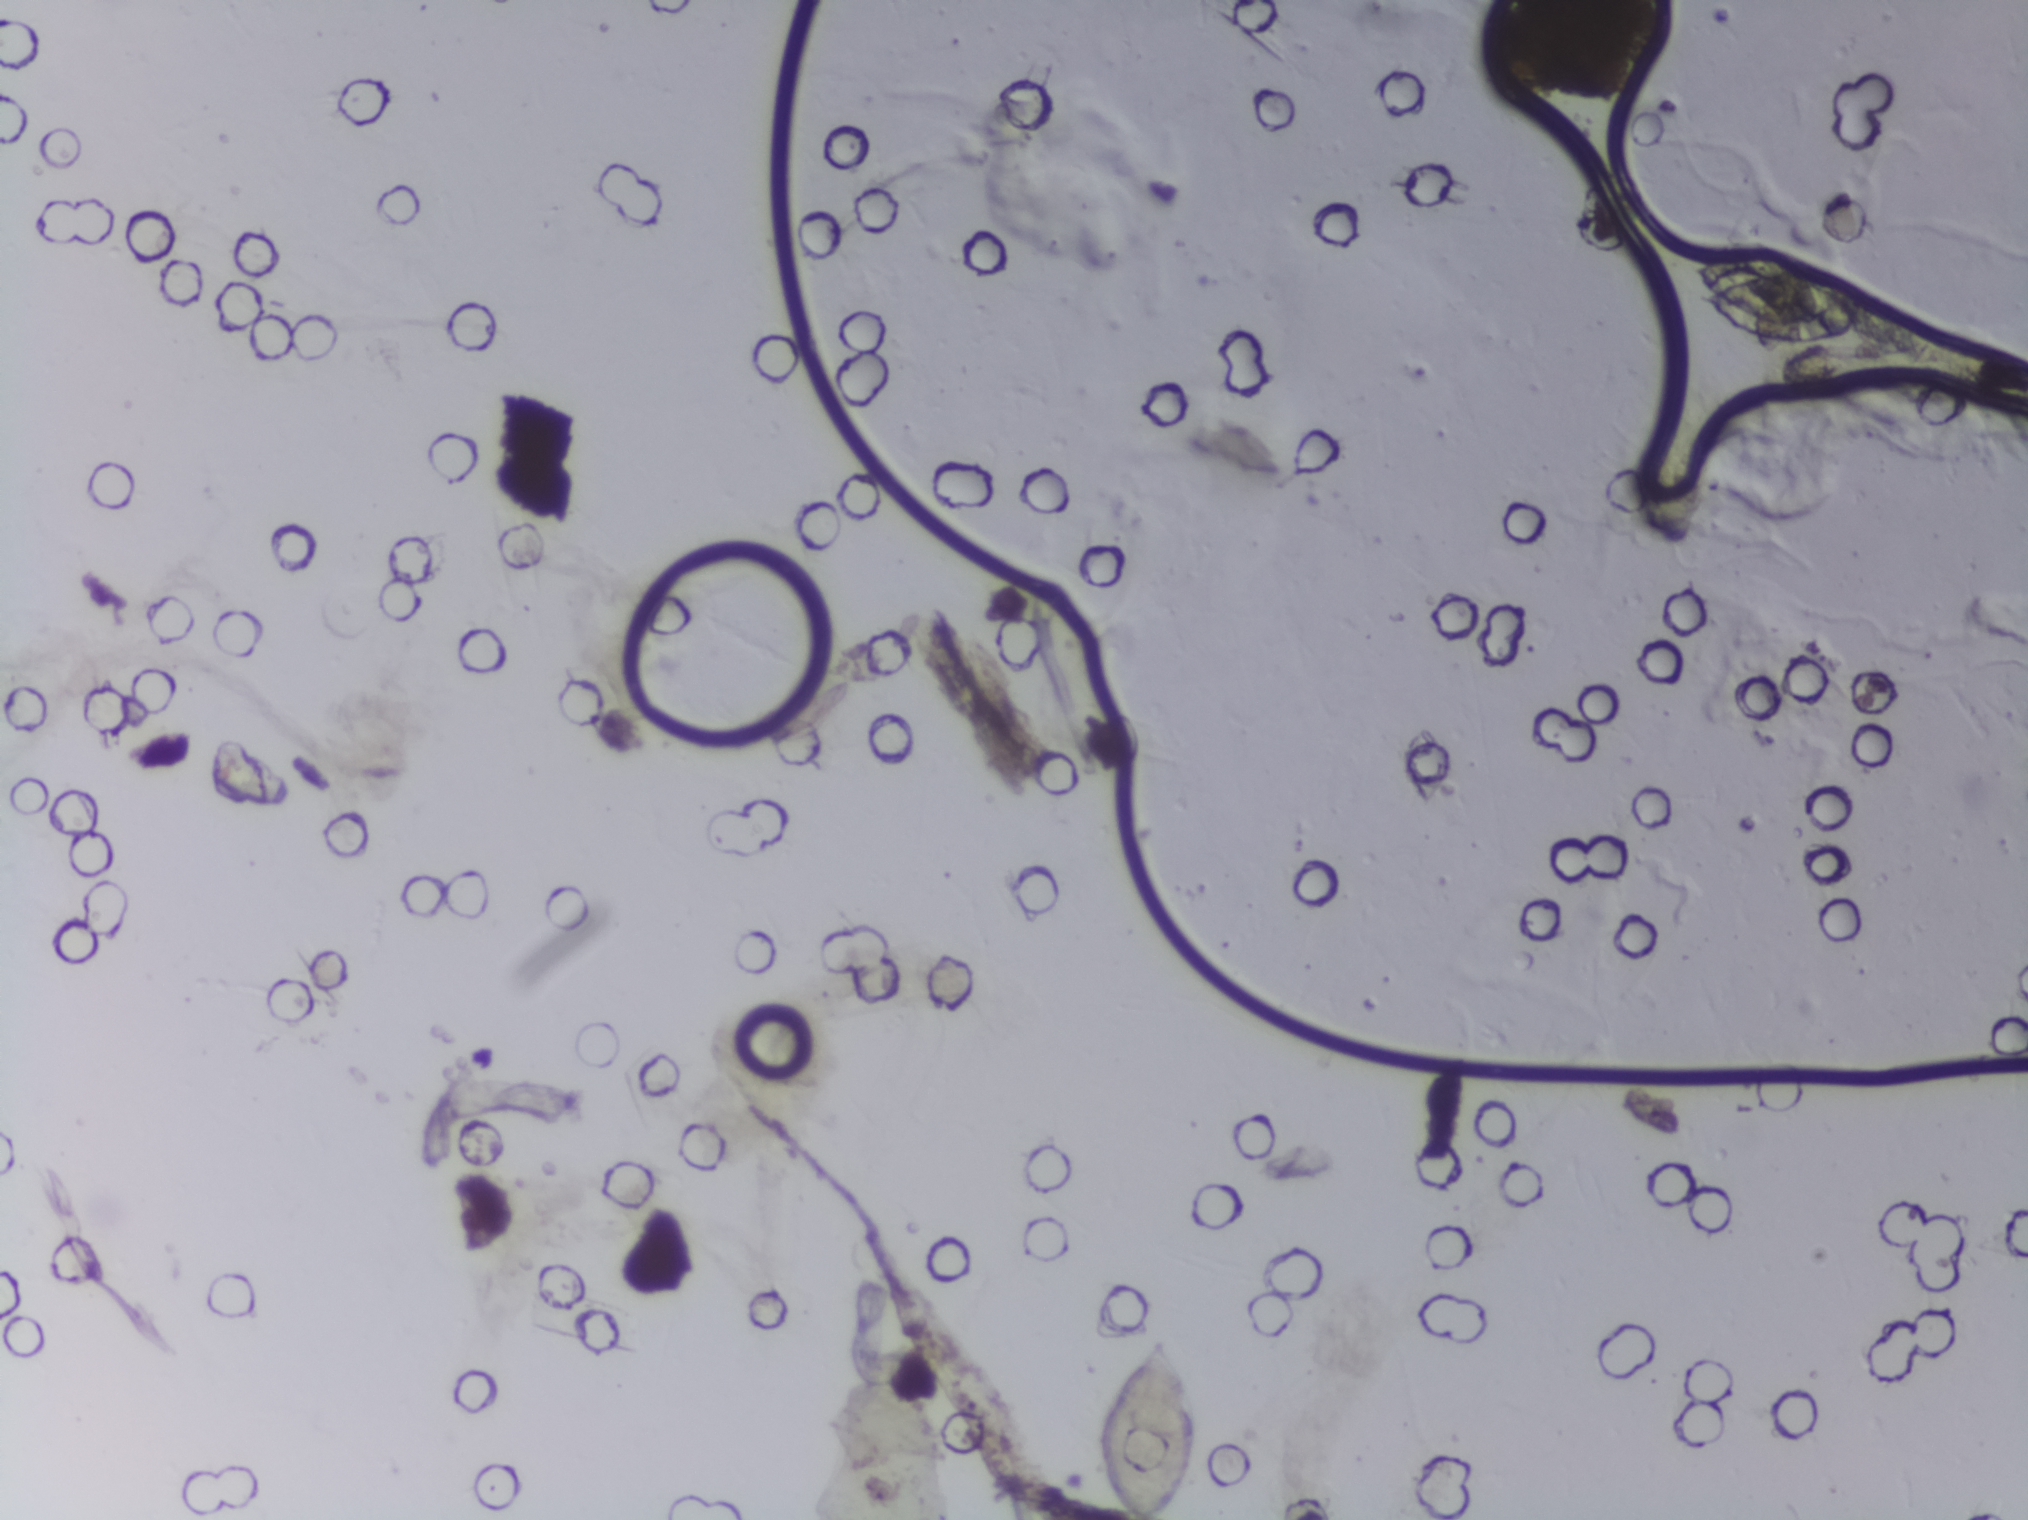
Photomicrograph of a urine filtration membrane, 4× objective.
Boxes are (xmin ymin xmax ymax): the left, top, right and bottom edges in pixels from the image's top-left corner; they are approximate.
Schistosoma egg areas, outlined: (xmin=1092 ymin=1329 xmax=1204 ymax=1519) (reaching the bottom edge of the frame); (xmin=1688 ymin=249 xmax=1860 ymax=344). A single outlined area may contain several eggs.